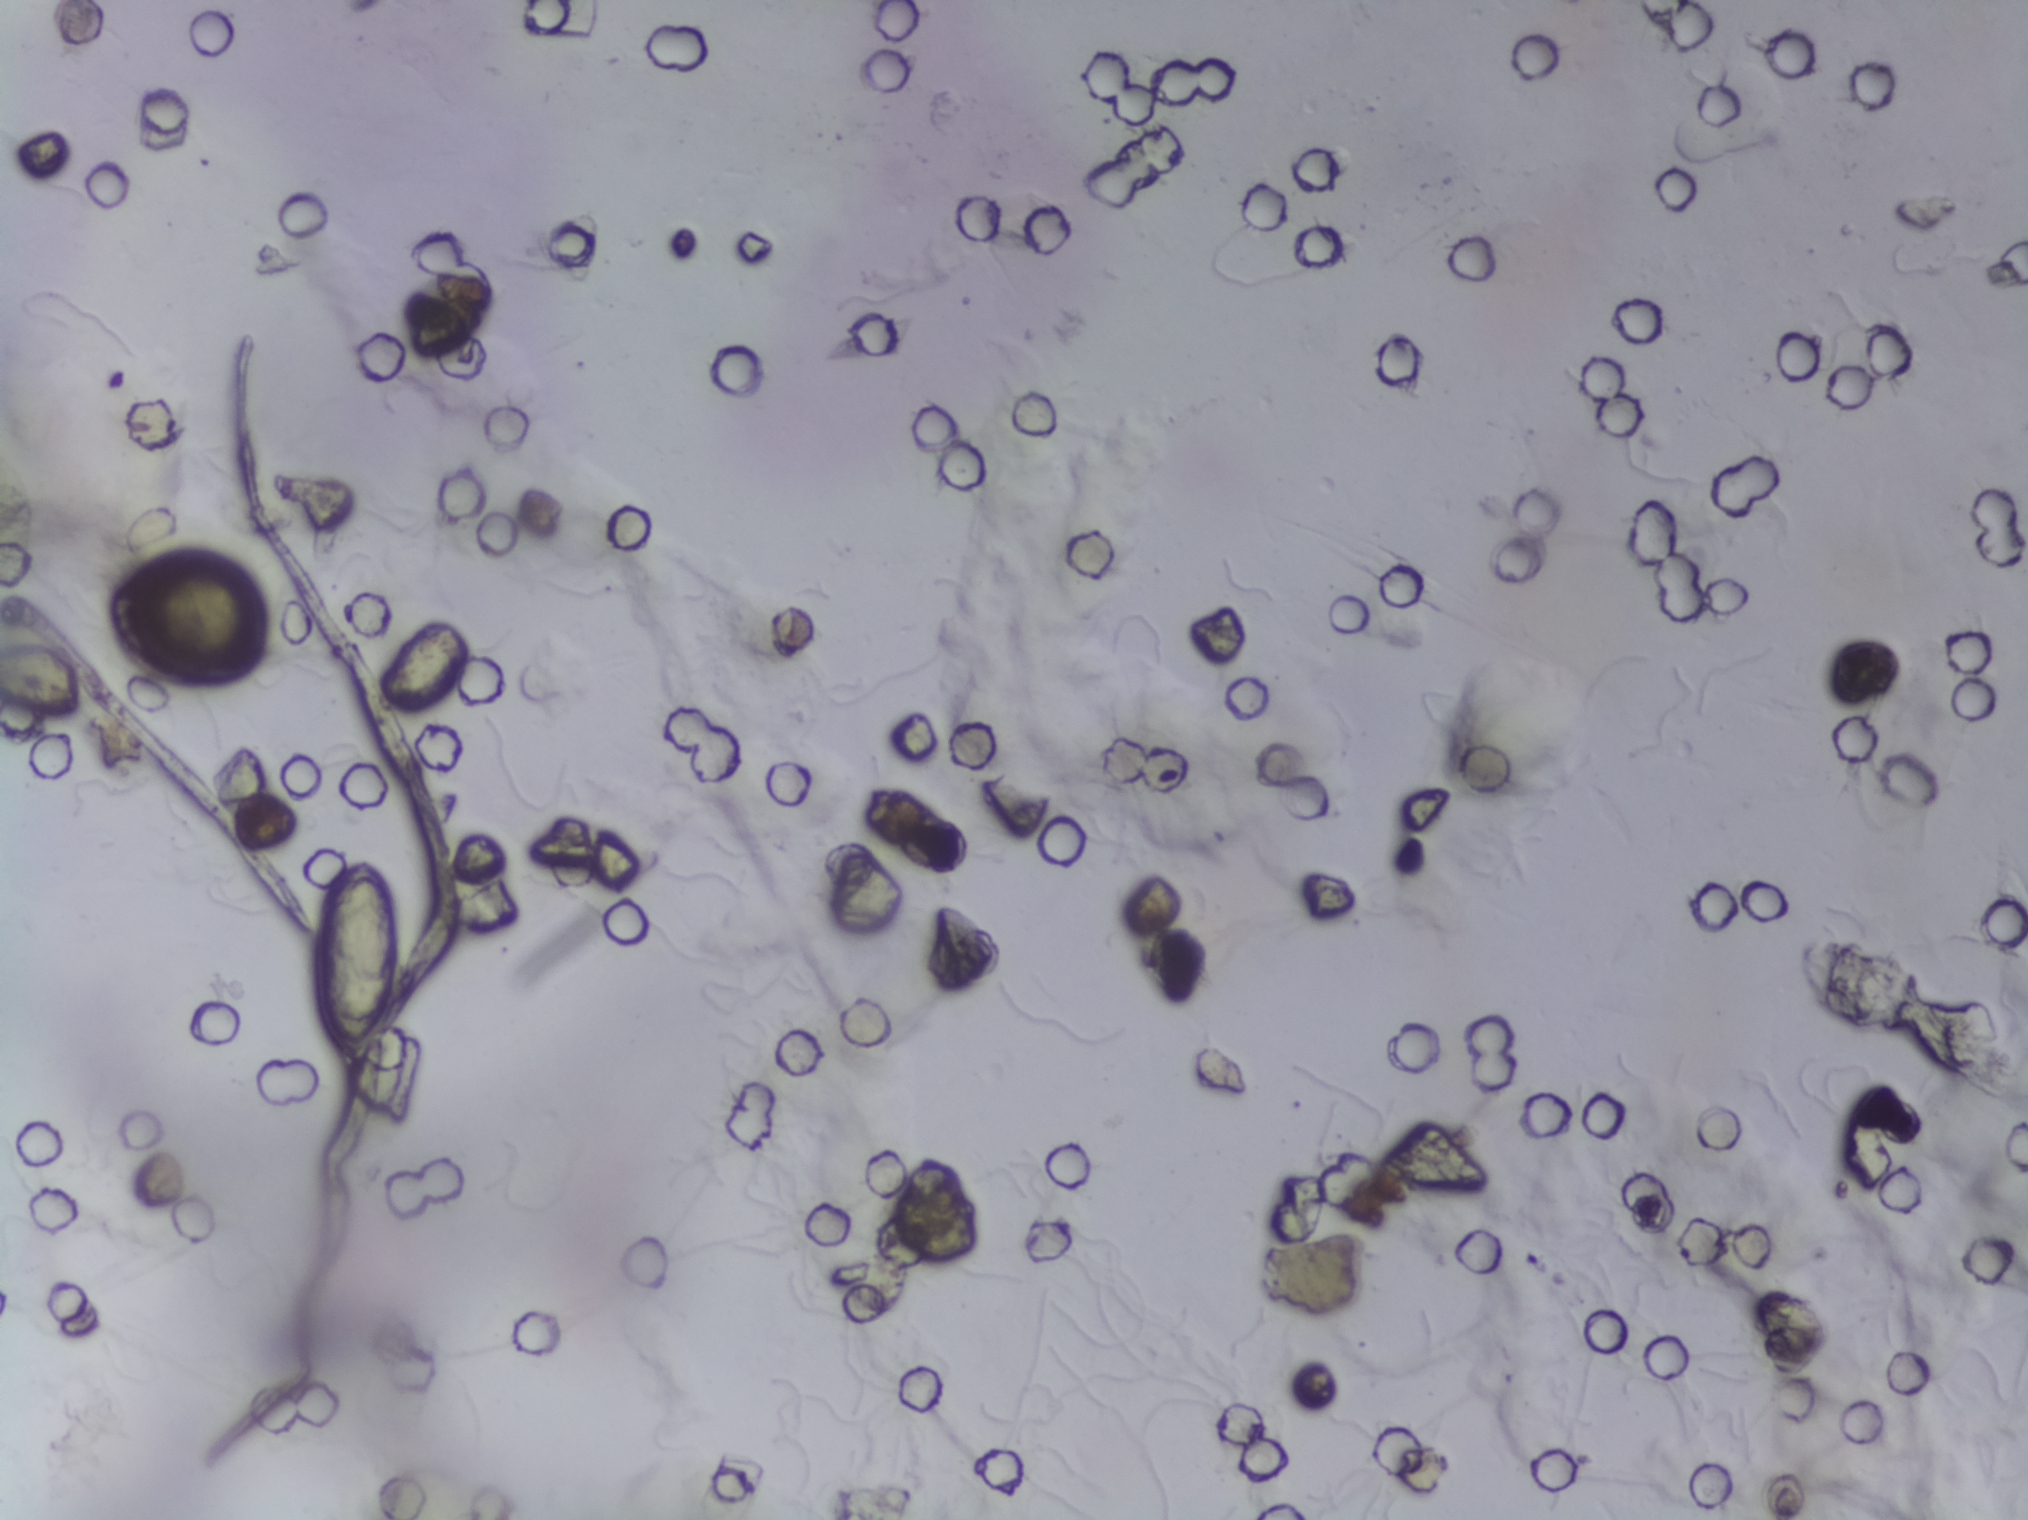
Photograph from an automated digital microscope: urine filter membrane, 4× objective.
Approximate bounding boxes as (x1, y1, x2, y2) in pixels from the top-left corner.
One area of this image is outlined as Schistosoma eggs: (304, 856, 405, 1083). Eggs that touch can end up inside the same outlined area.